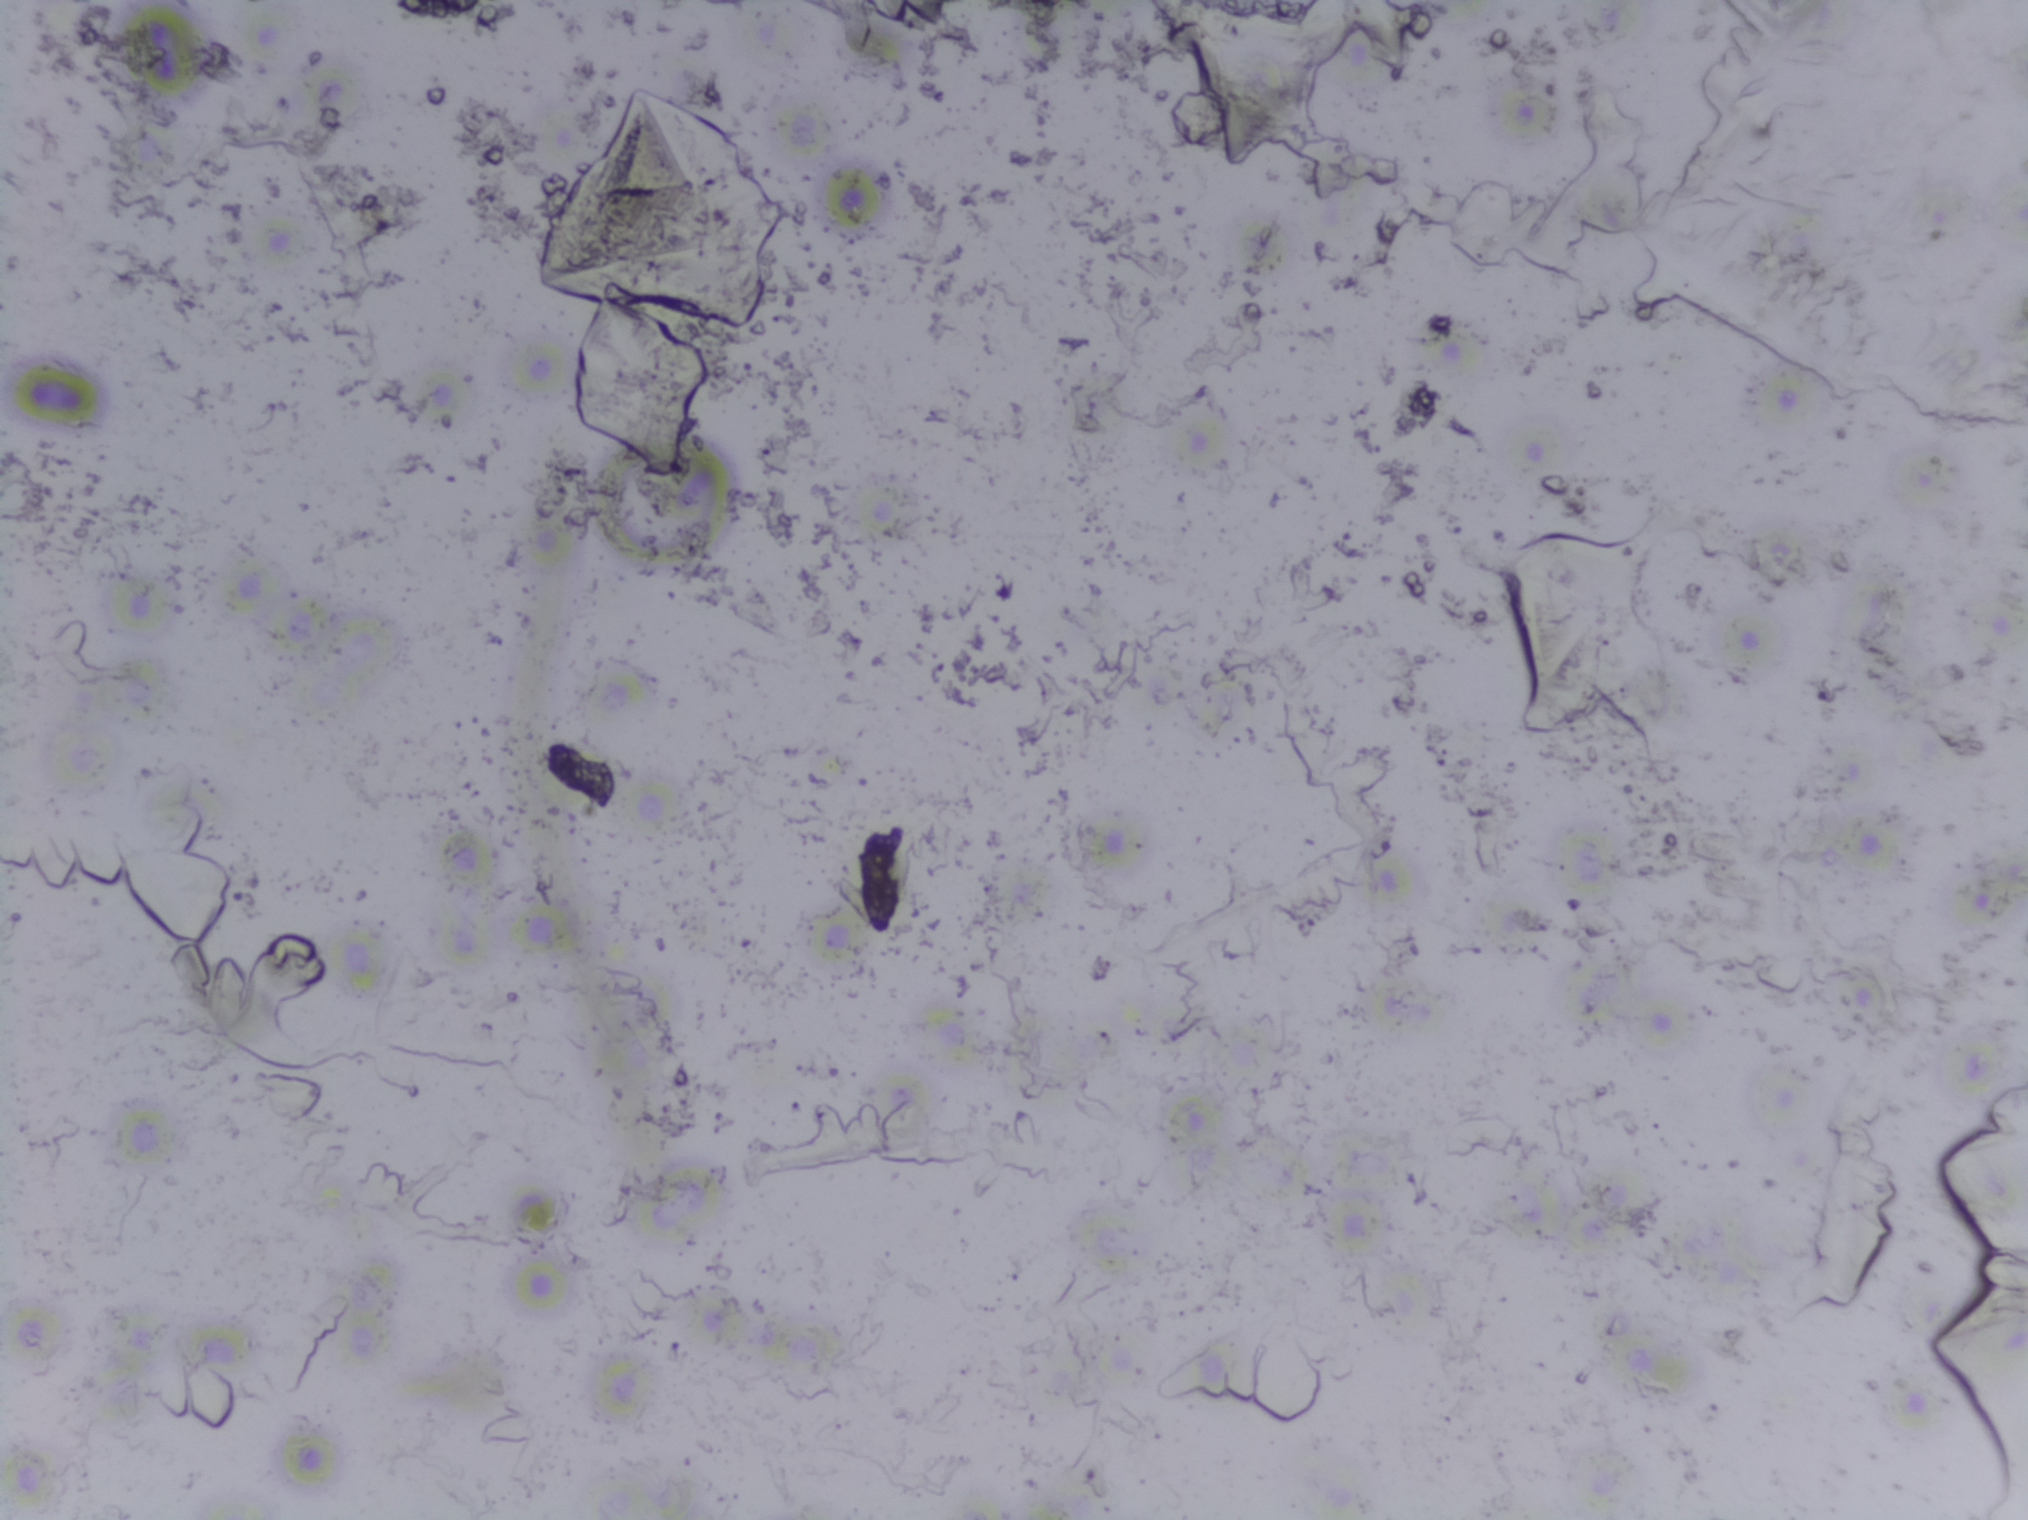
Photograph from an automated digital microscope: urine filter membrane, 4× objective.
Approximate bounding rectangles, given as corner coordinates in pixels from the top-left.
The expert annotation marks no Schistosoma egg in this field of view.